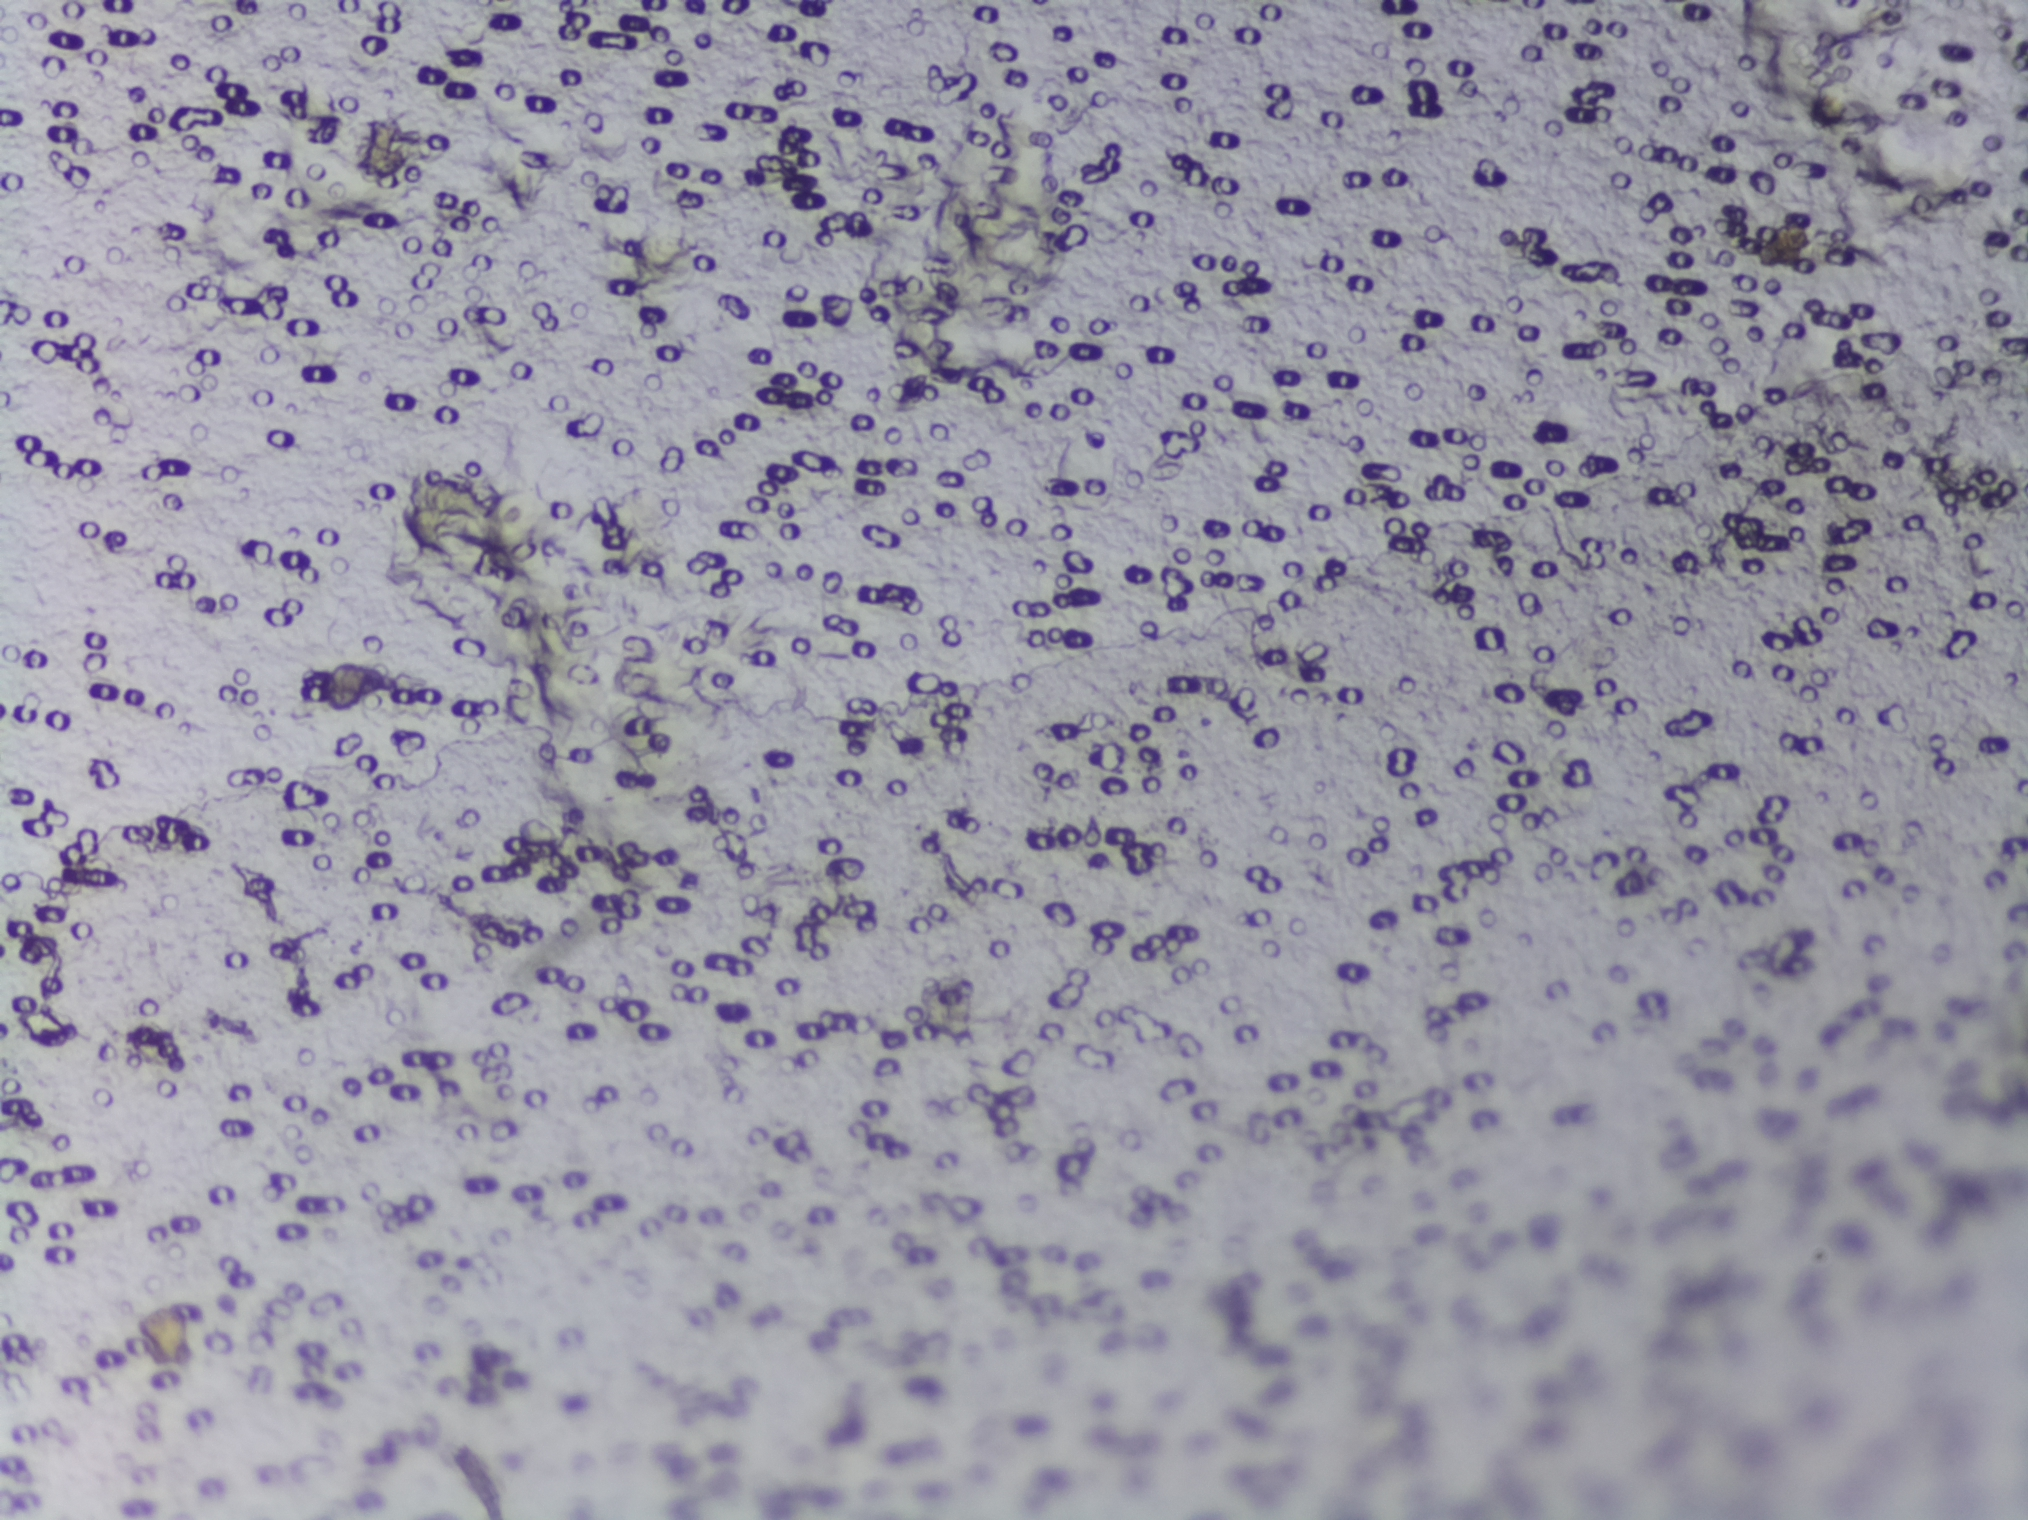
Urine filtration membrane under a 4× objective, photographed by an automated digital microscope. The image covers about 1.5 × 1.1 mm of the membrane.
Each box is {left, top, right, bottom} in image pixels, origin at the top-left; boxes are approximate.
The expert annotation marks no Schistosoma egg in this field of view.